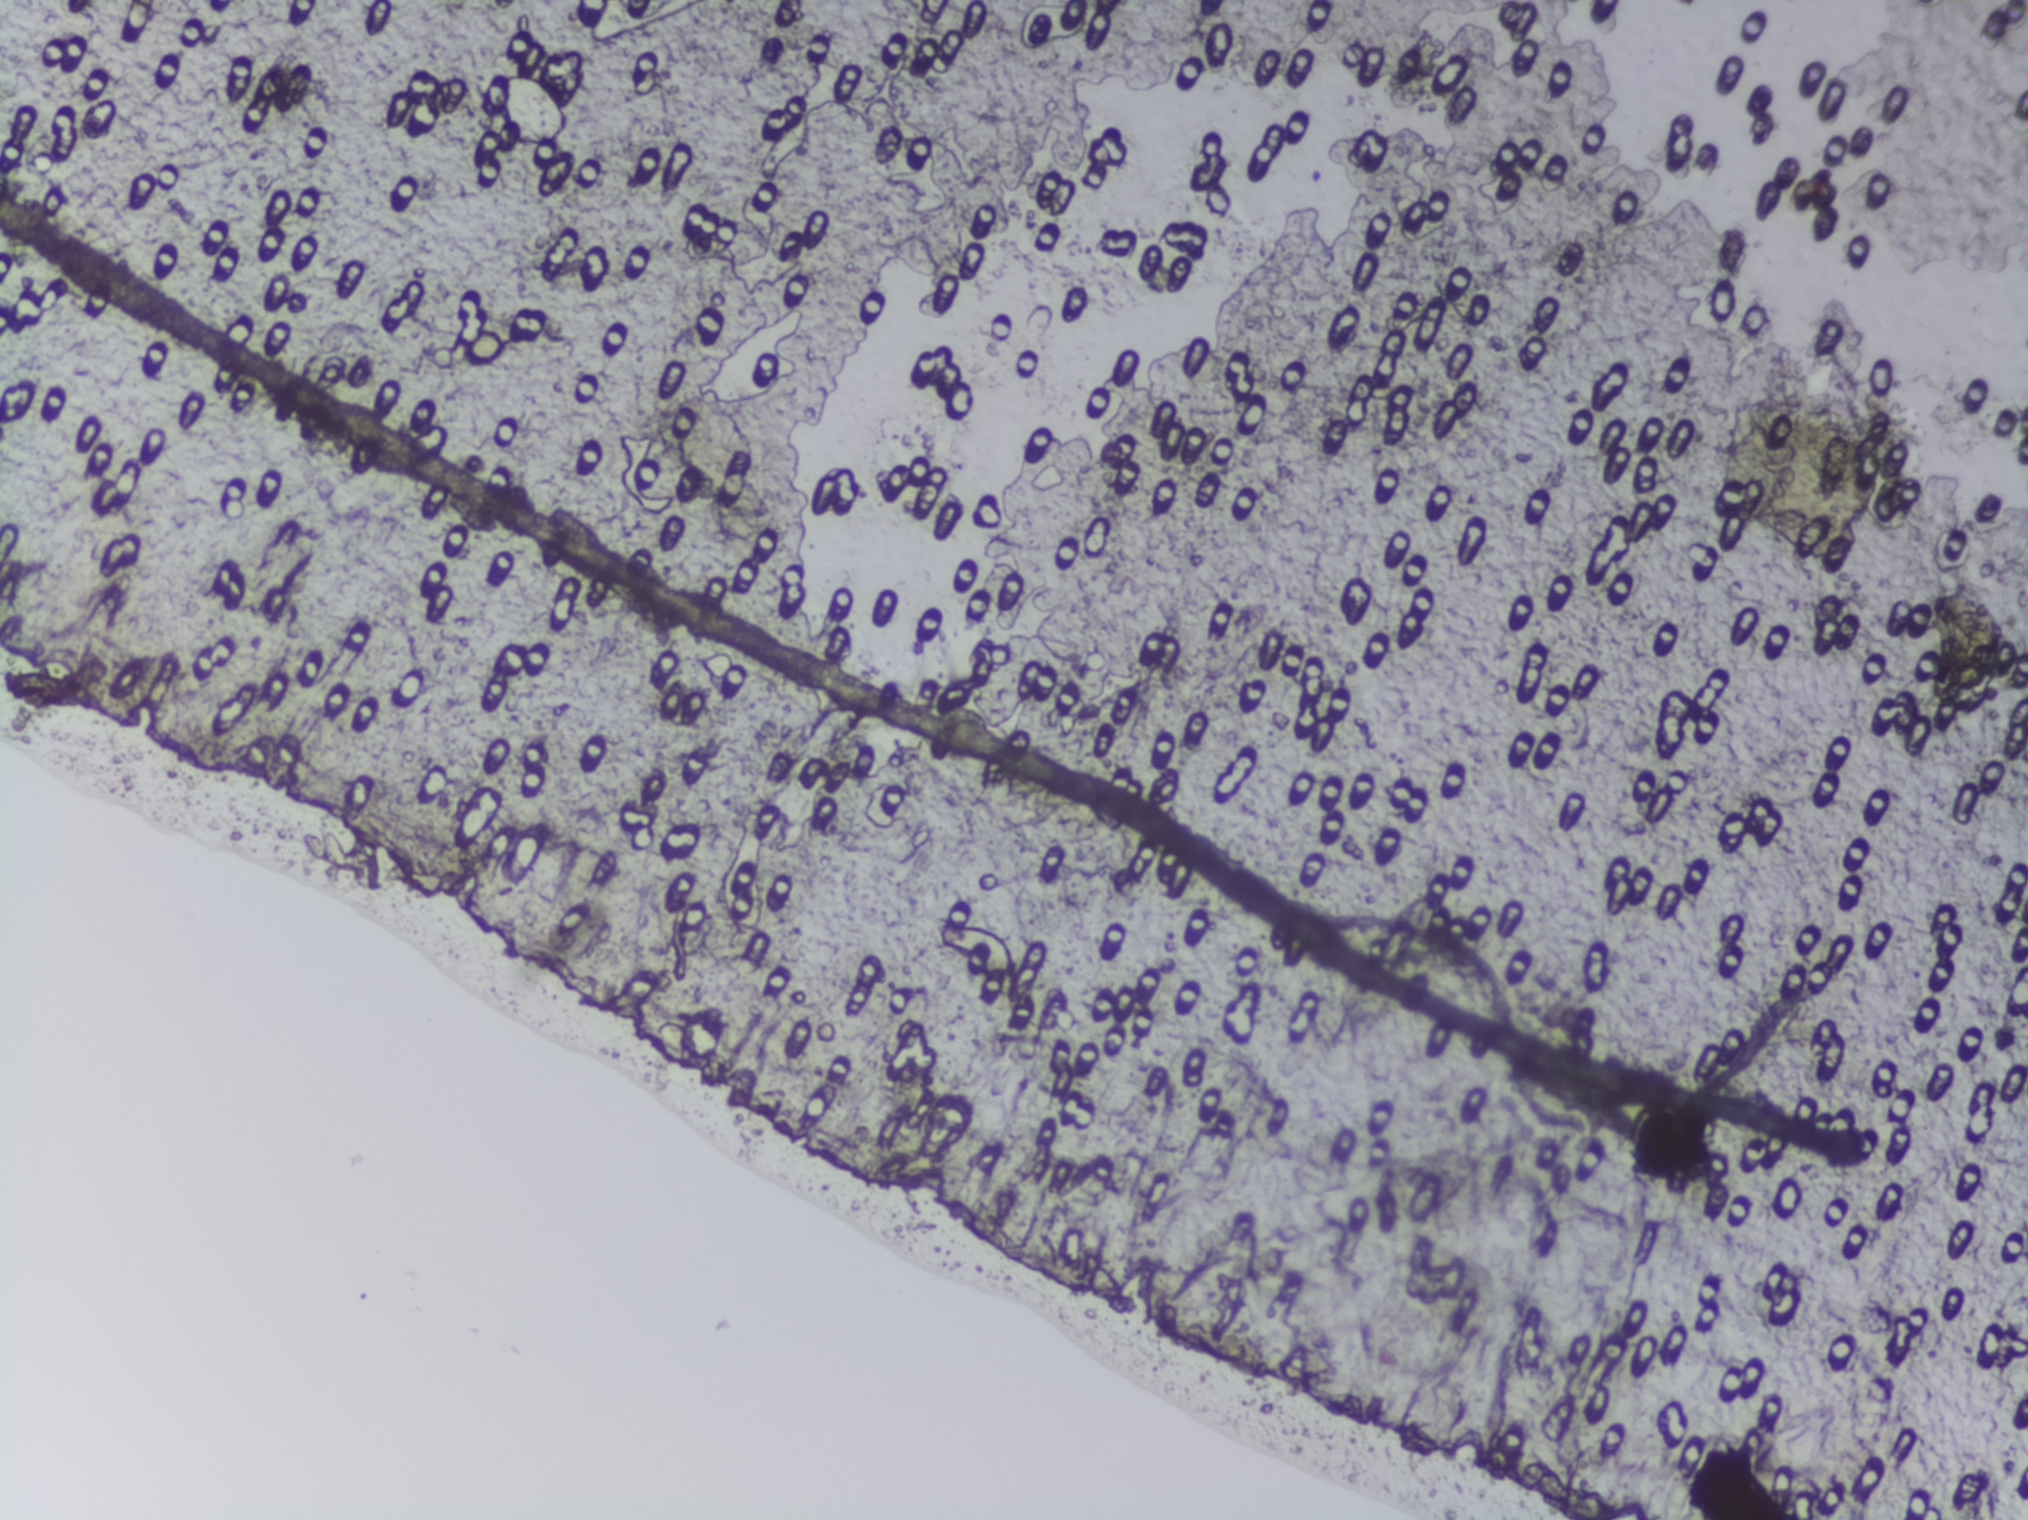
One field of view of a urine filter membrane, 4× objective, 2028 × 1520 pixels.
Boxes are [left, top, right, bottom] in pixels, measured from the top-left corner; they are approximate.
The expert annotation outlines no Schistosoma egg in this image.